Microscope photograph (4× objective) of a membrane that a urine sample was filtered through.
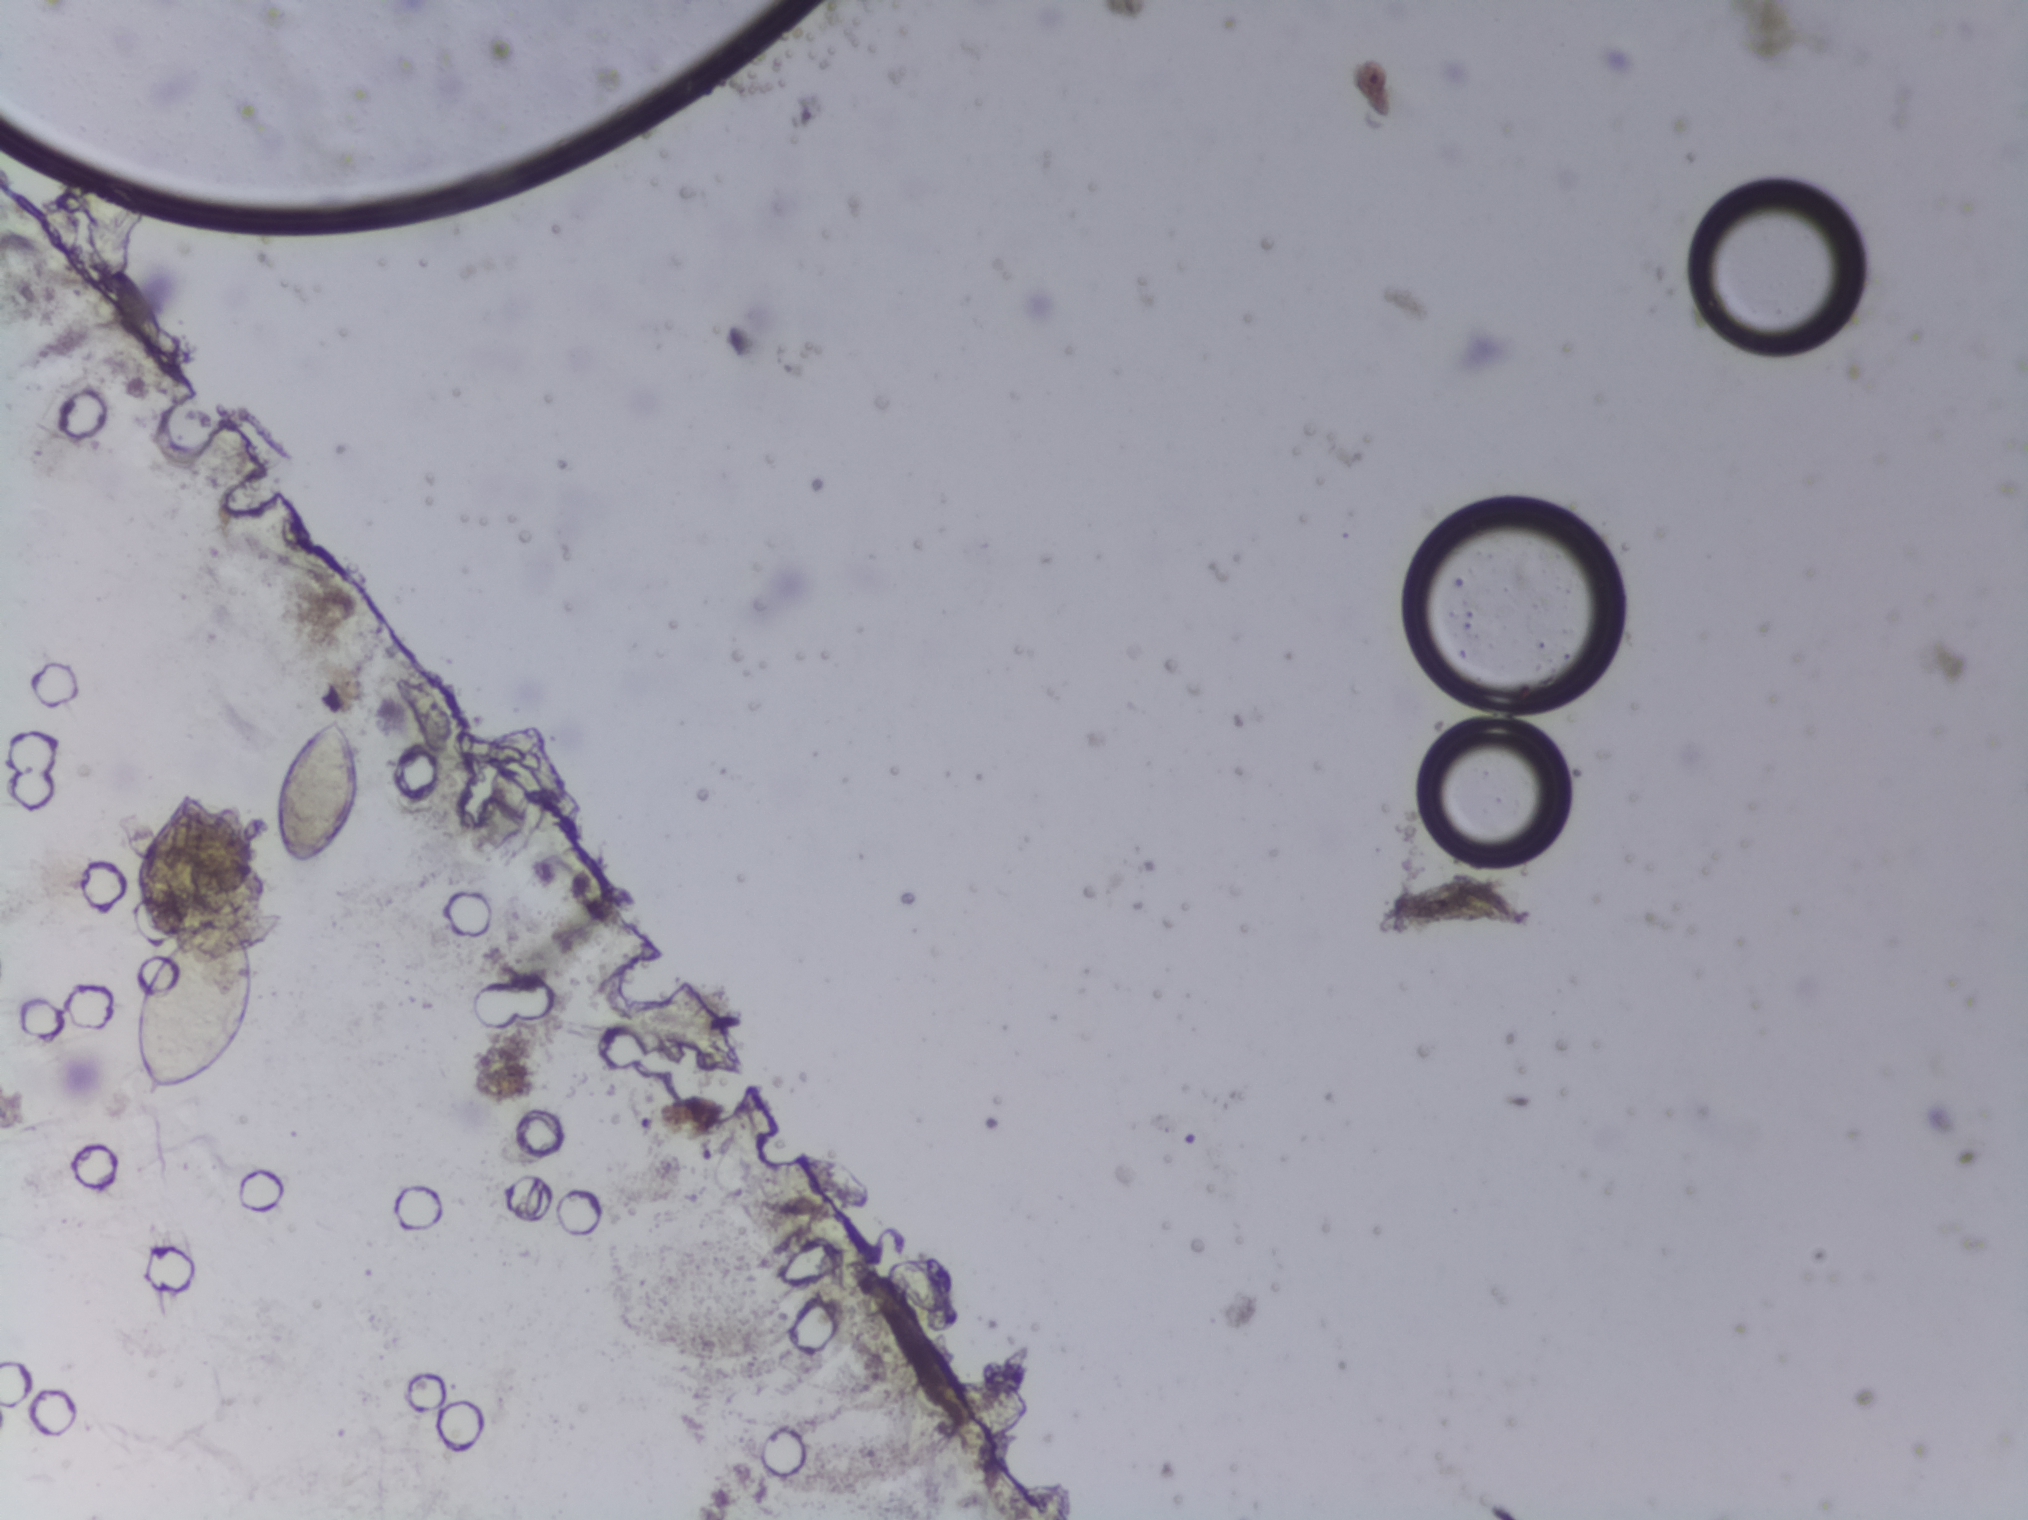
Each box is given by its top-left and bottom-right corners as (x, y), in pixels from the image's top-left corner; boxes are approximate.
Outlined Schistosoma egg areas, left to right:
1. top-left (132, 906), bottom-right (256, 1103)
2. top-left (272, 712), bottom-right (360, 872)
The marked pixels themselves, not the boxes around them, cover about 0.9% of the image. A single outlined area may contain several eggs. A marked egg may occasionally be S. mansoni rather than S. haematobium.